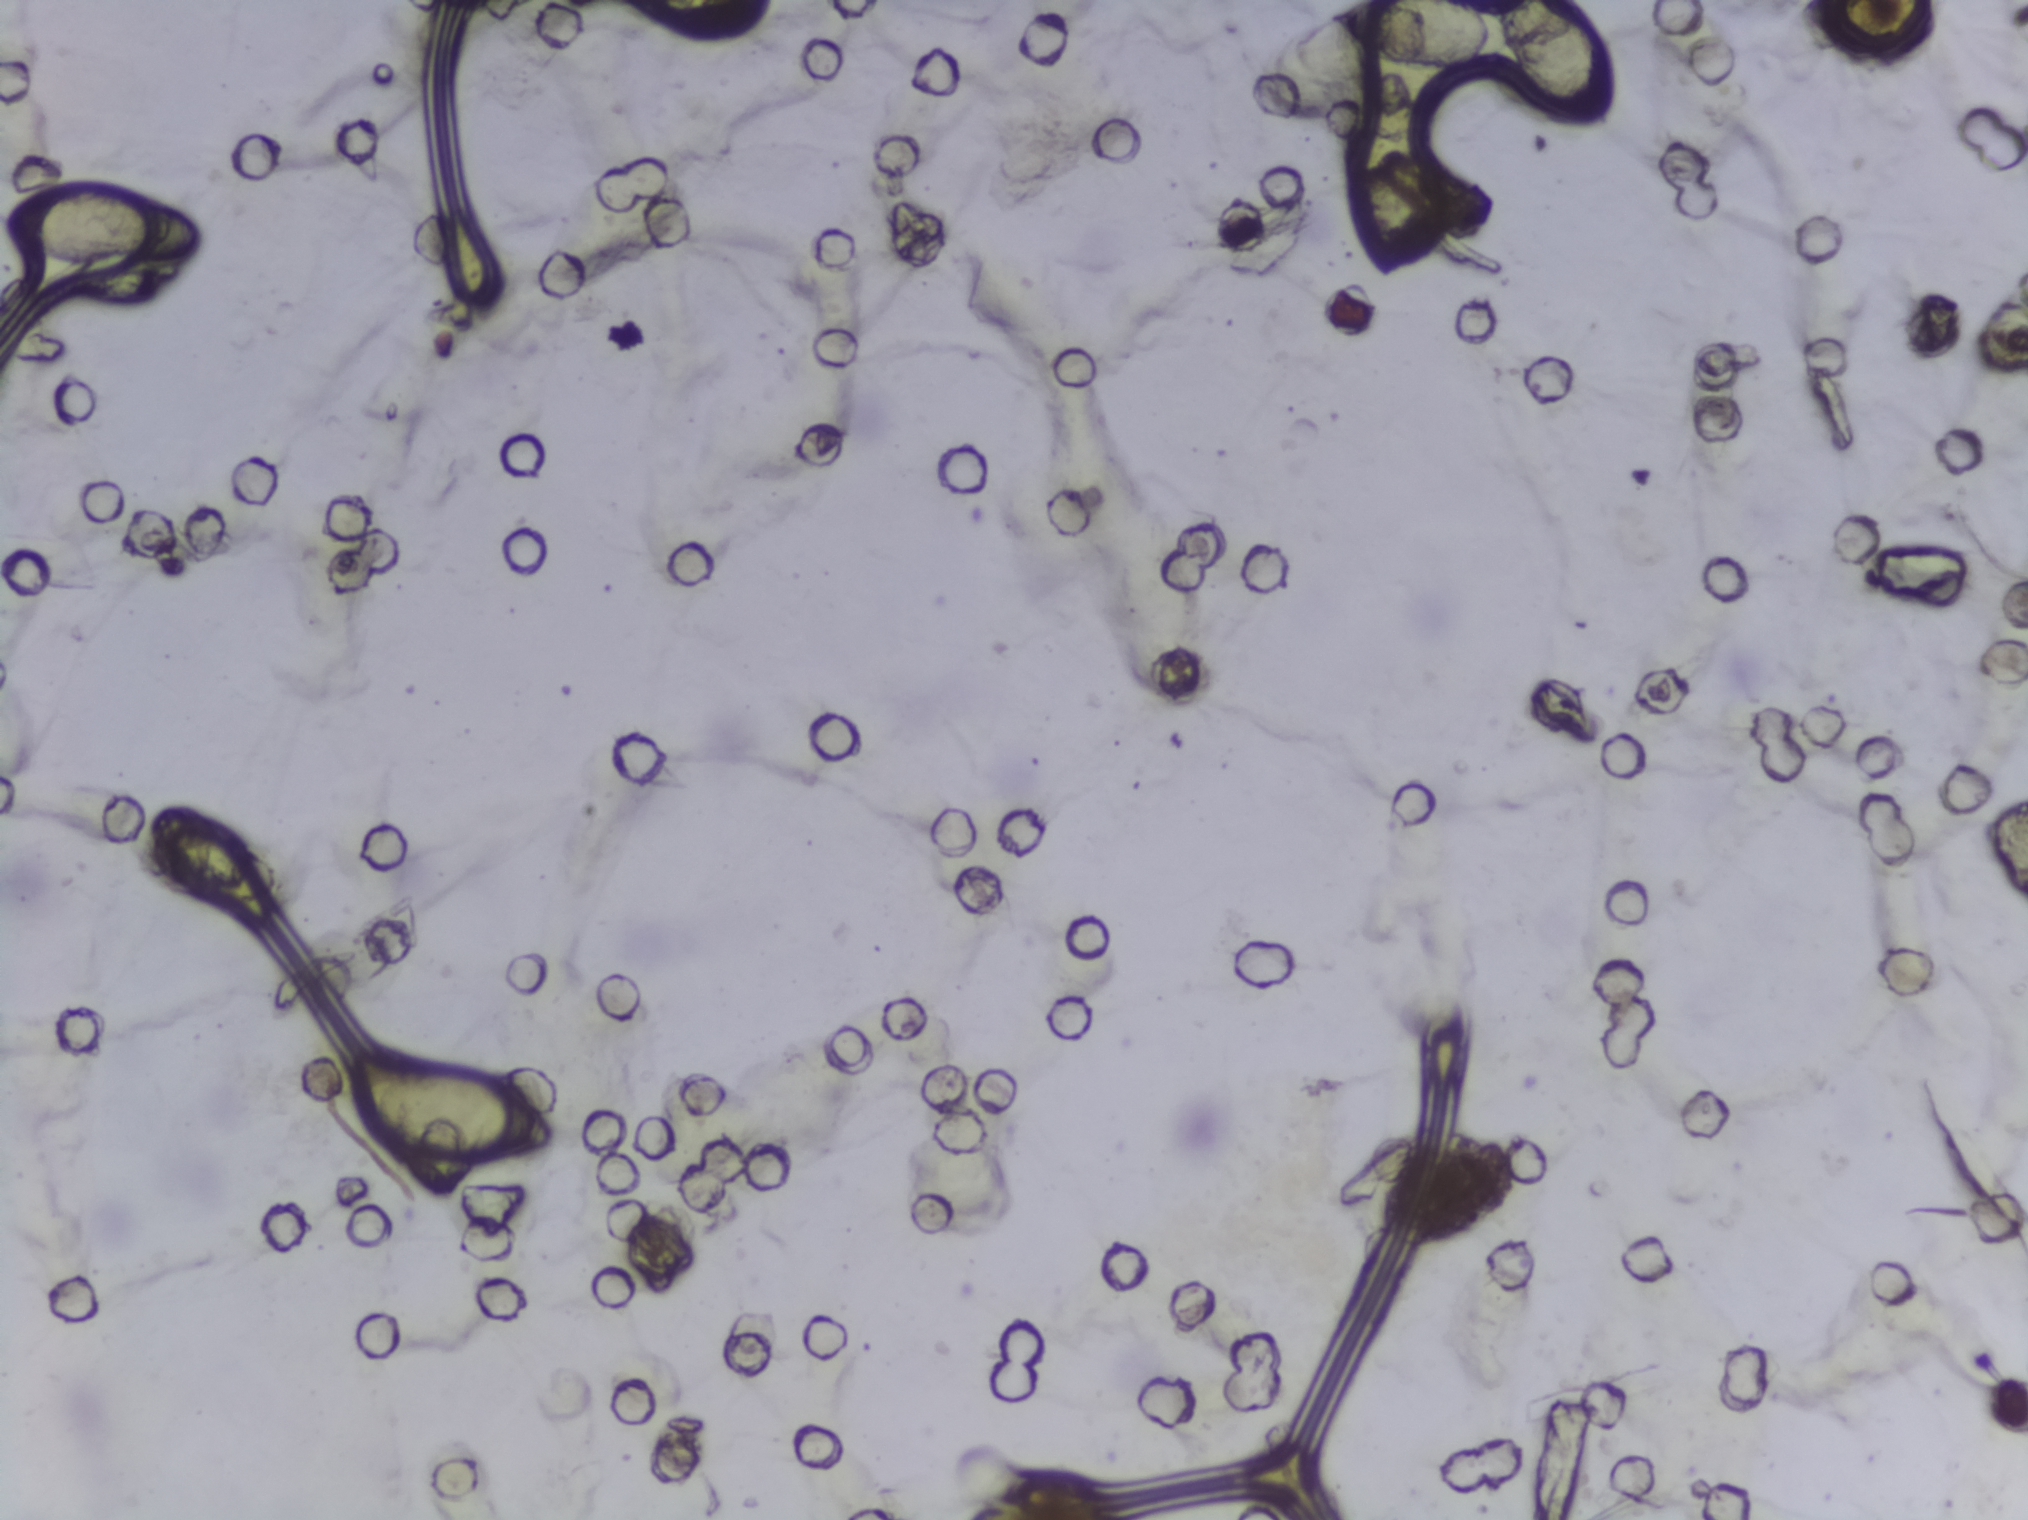
One field of view of a urine filter membrane, 4× objective, 2028 × 1520 pixels.
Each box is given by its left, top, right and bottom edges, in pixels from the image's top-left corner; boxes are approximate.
Four areas of this image are outlined as Schistosoma eggs, from left to right: (left=0, top=178, right=205, bottom=264) (reaching the left edge of the frame); (left=142, top=798, right=246, bottom=893); (left=343, top=1065, right=561, bottom=1166); (left=1324, top=0, right=1615, bottom=126) (reaching the top edge of the frame). Marked pixels, not the boxes around them: about 1.9% of the image. An outlined area can hold more than one egg.